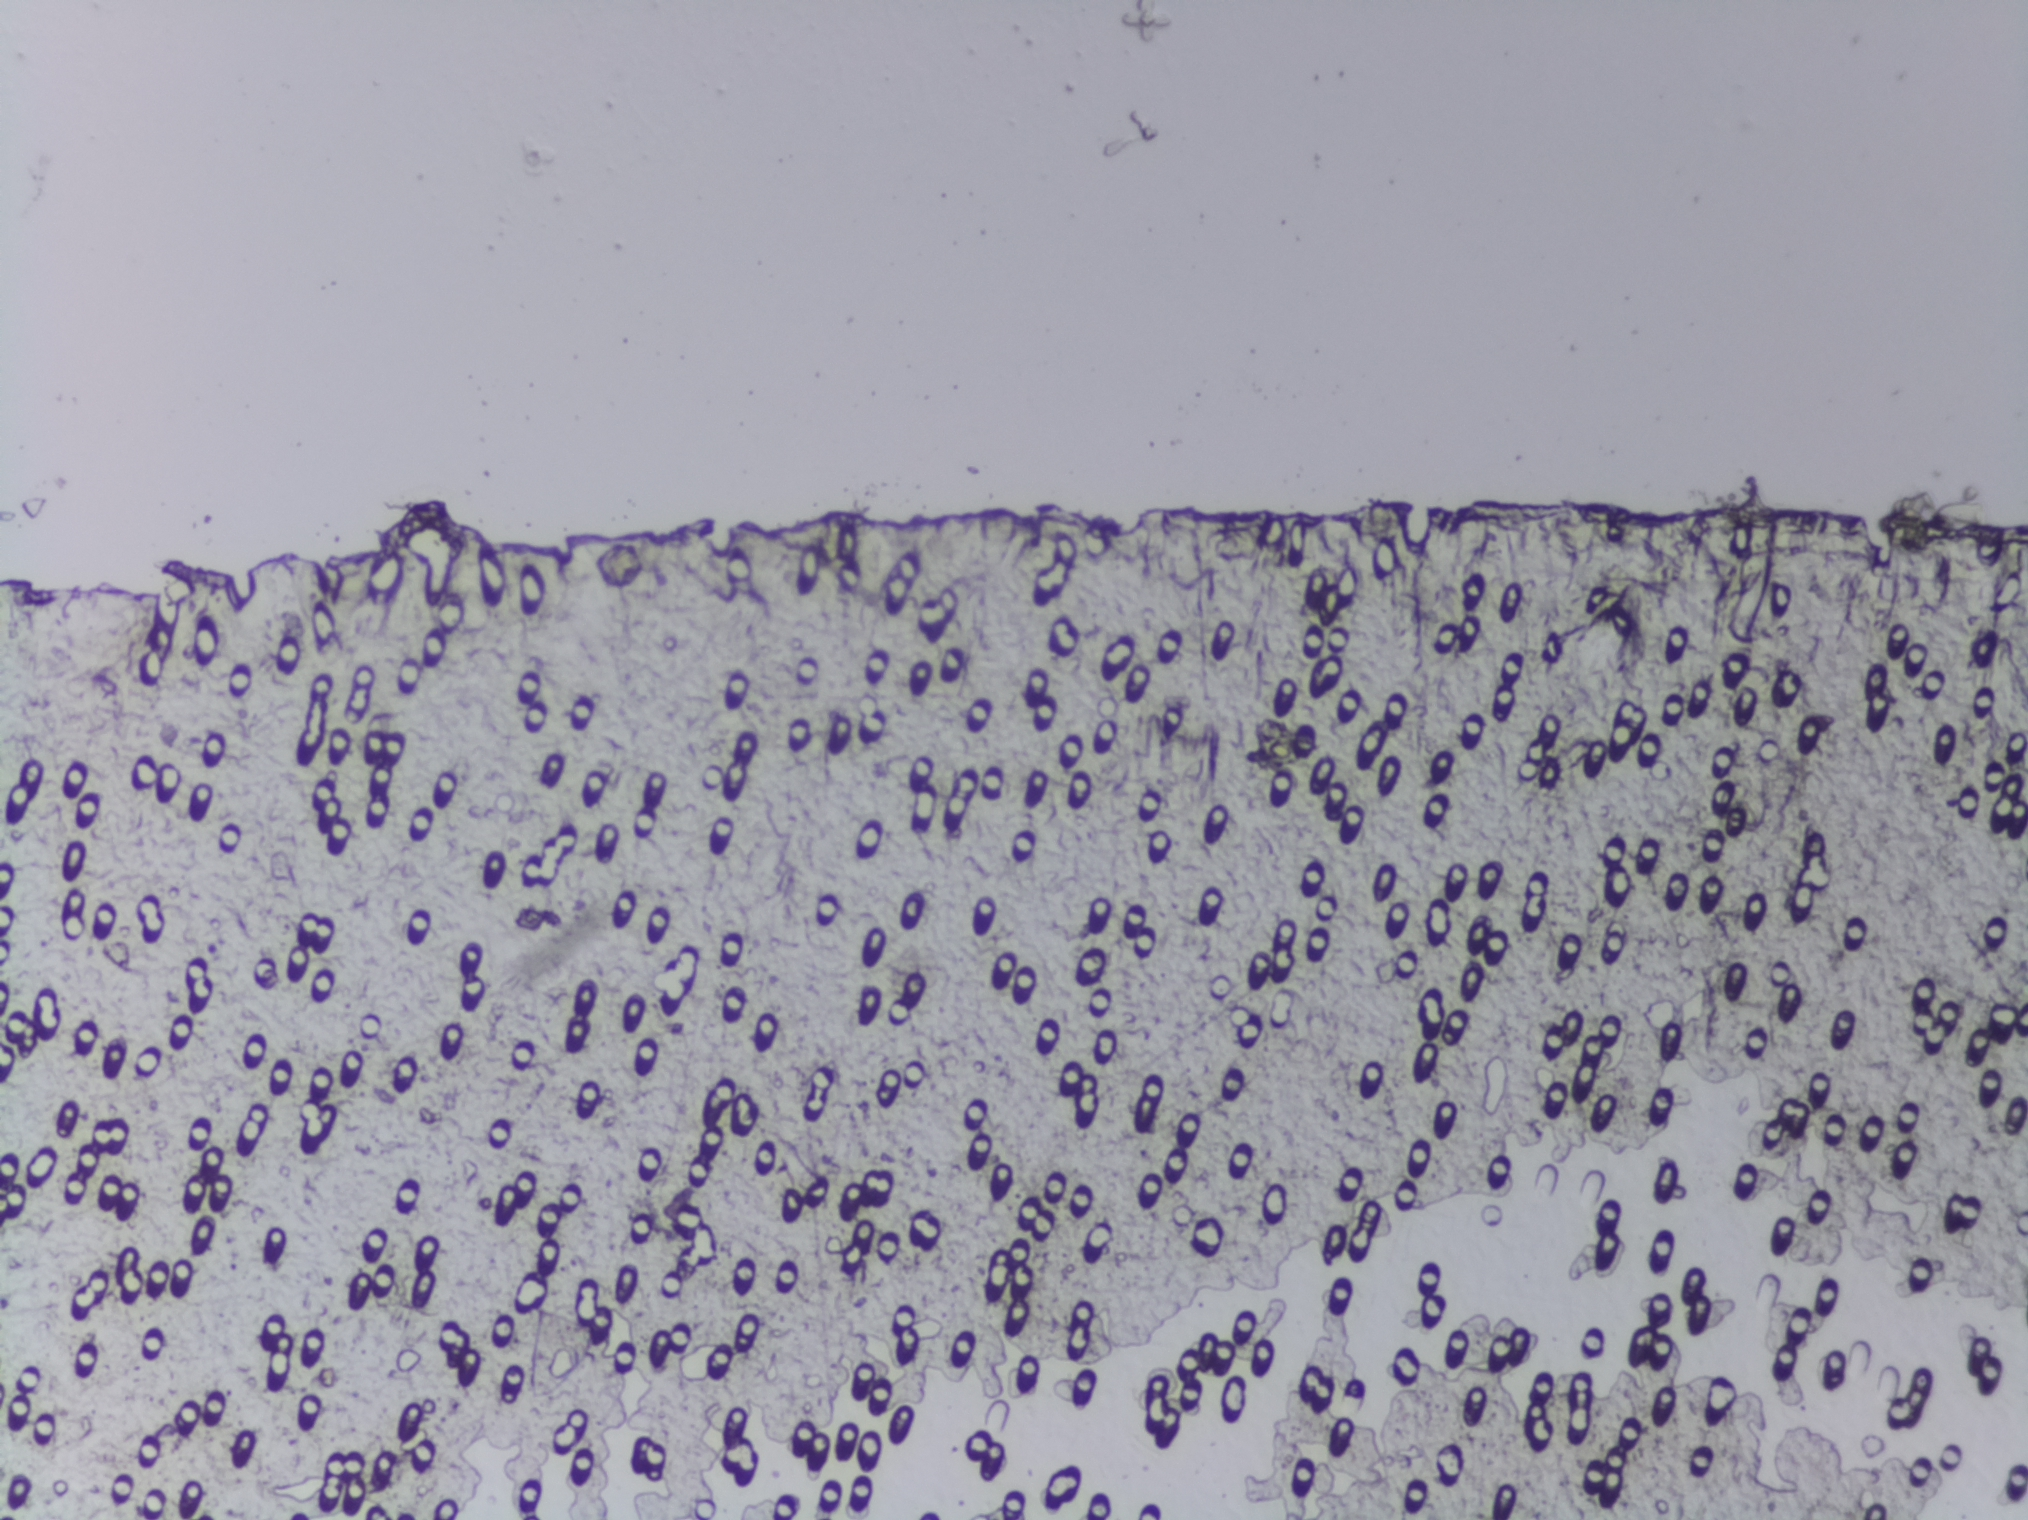
Microscope photograph (4× objective) of a membrane that a urine sample was filtered through. Field of view: about 1.5 mm wide and 1.1 mm high.
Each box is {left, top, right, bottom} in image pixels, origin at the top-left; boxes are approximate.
The expert annotation marks no Schistosoma egg in this field of view.